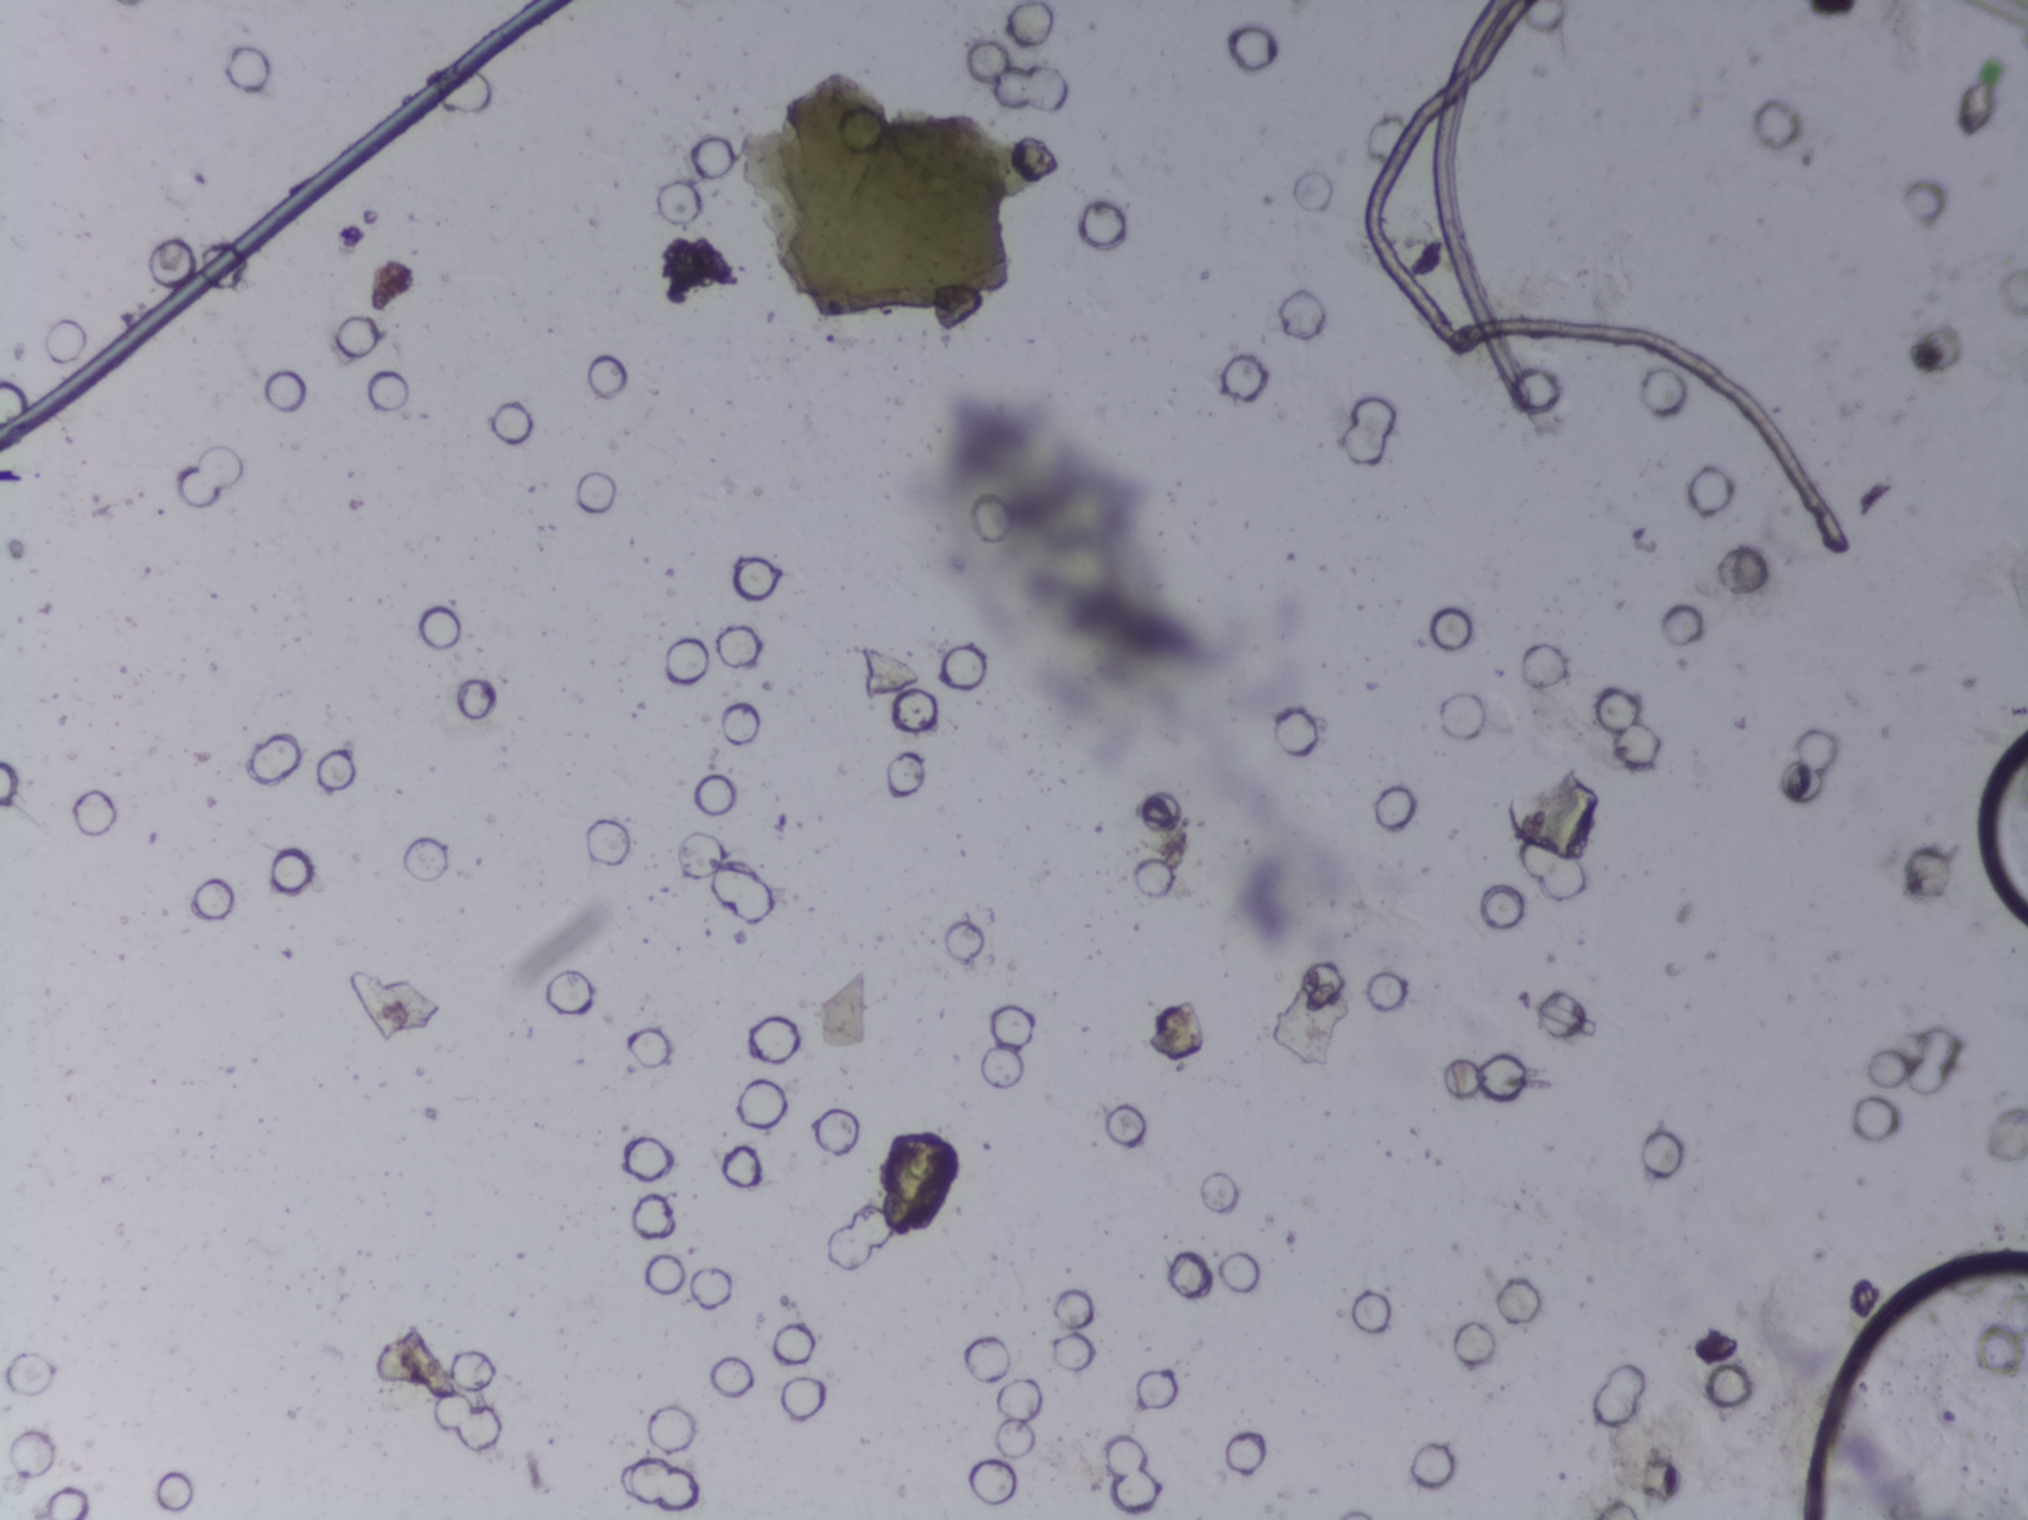
Photograph from an automated digital microscope: urine filter membrane, 4× objective. Field of view: about 1.5 mm wide and 1.1 mm high.
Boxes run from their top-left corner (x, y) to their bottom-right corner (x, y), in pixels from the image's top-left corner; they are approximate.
The expert annotation marks no Schistosoma egg in this field of view.